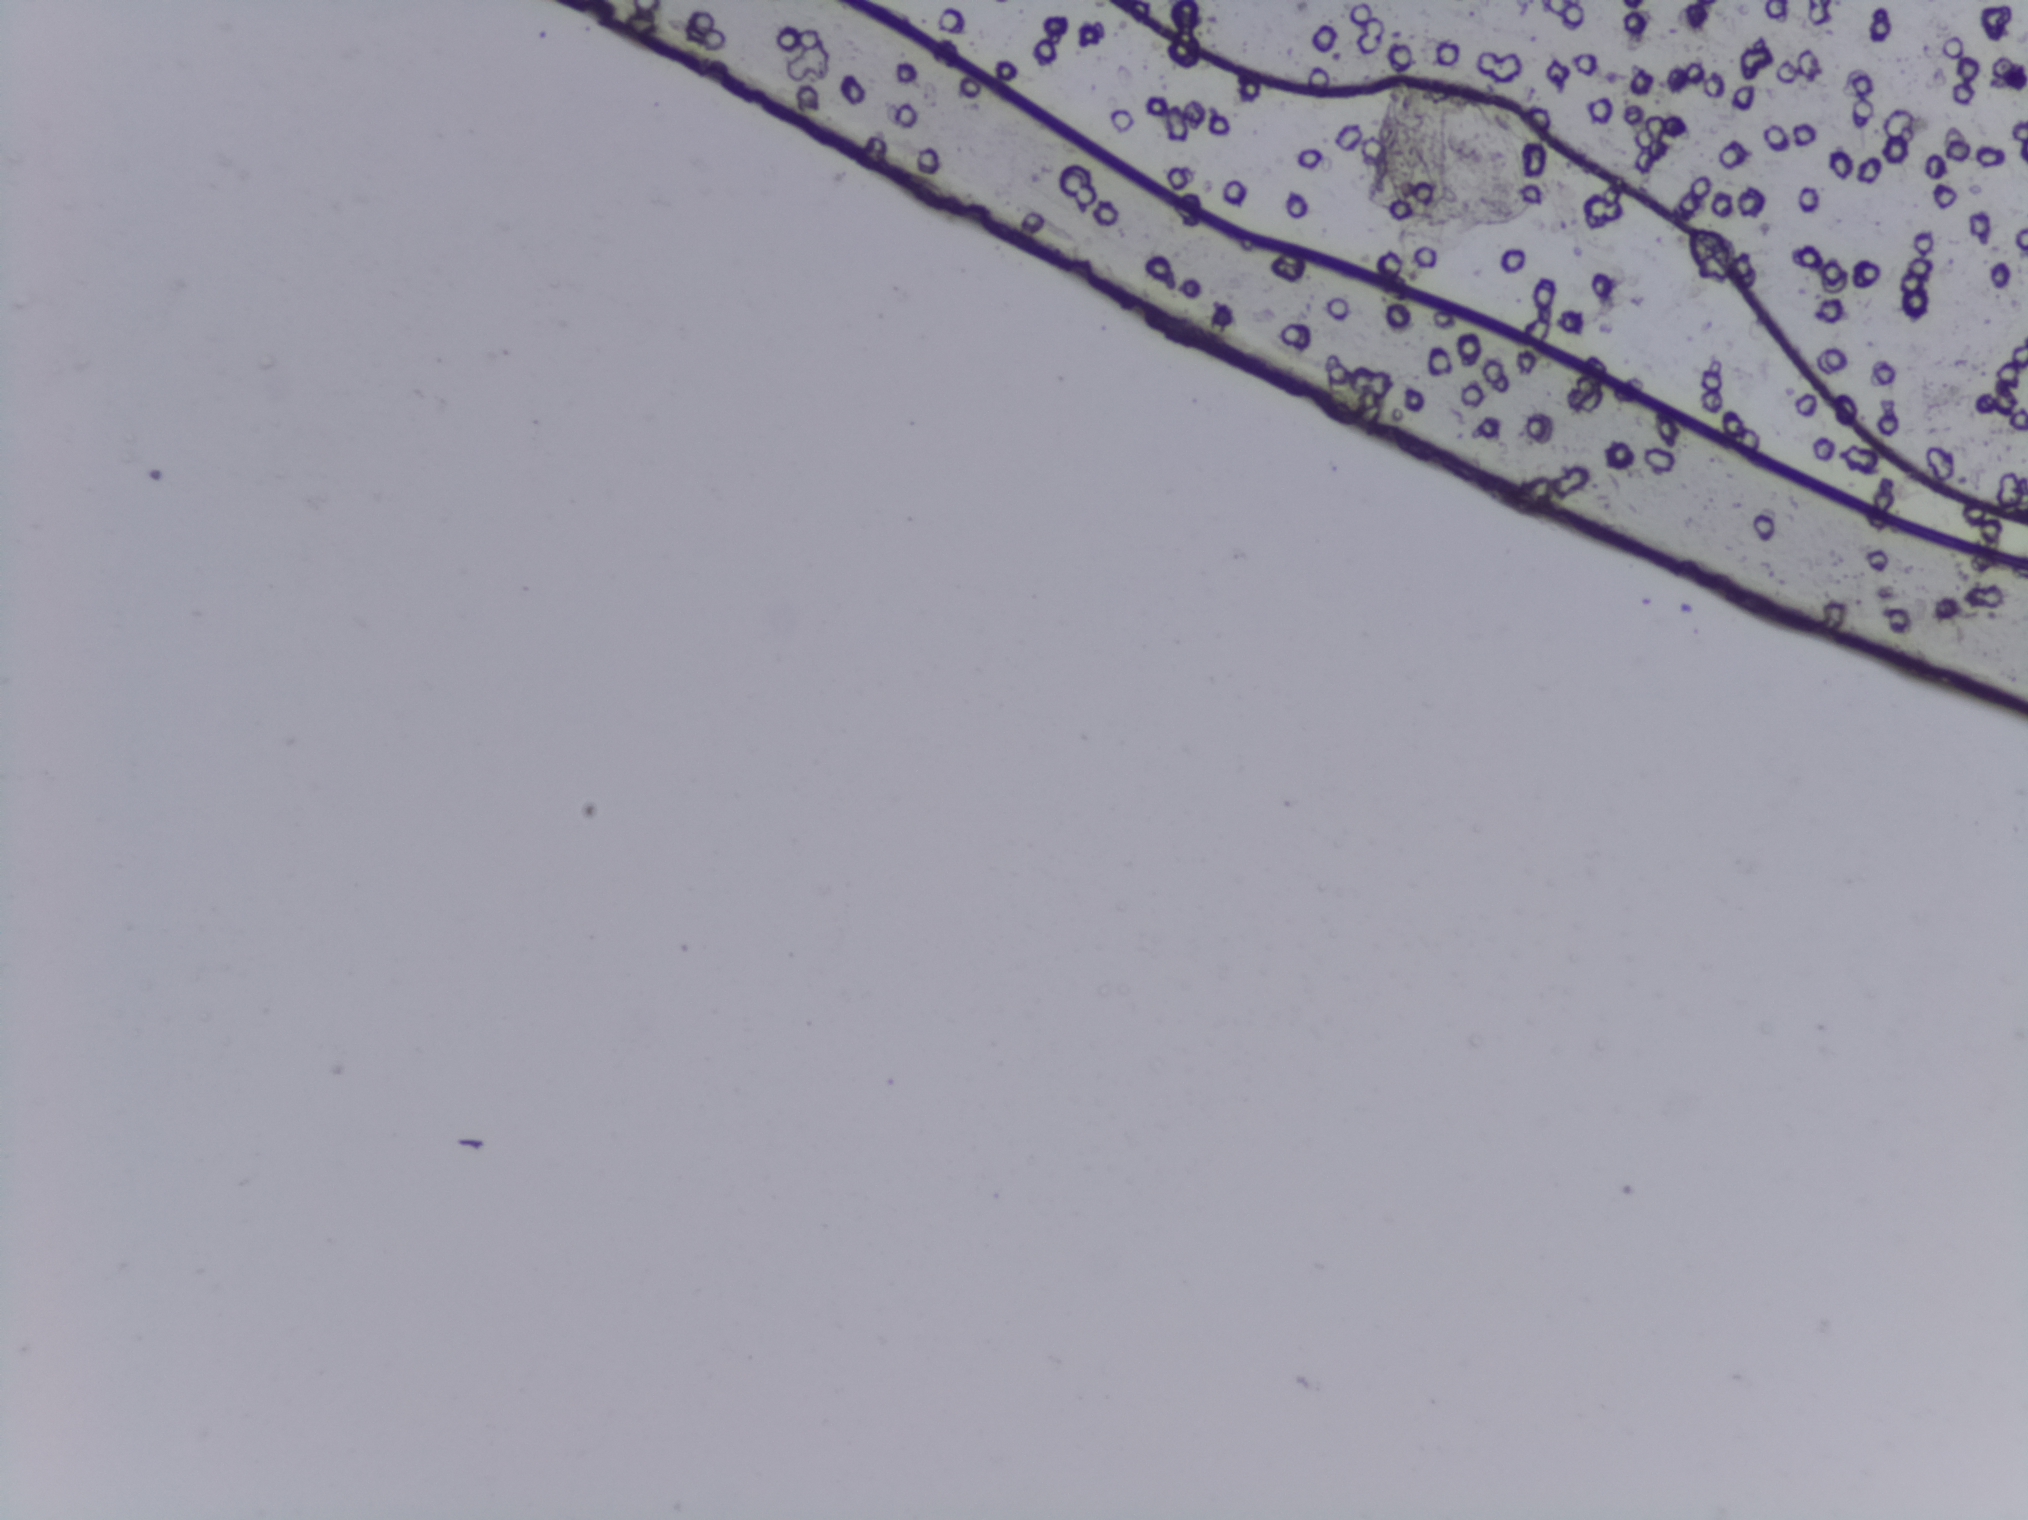
Urine filter membrane photographed through a 4× microscope objective. The image covers about 1.5 × 1.1 mm of the membrane.
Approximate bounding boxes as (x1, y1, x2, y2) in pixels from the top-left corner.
Schistosoma eggs: none outlined.